One field of view of a urine filter membrane, 4× objective, 2028 × 1520 pixels.
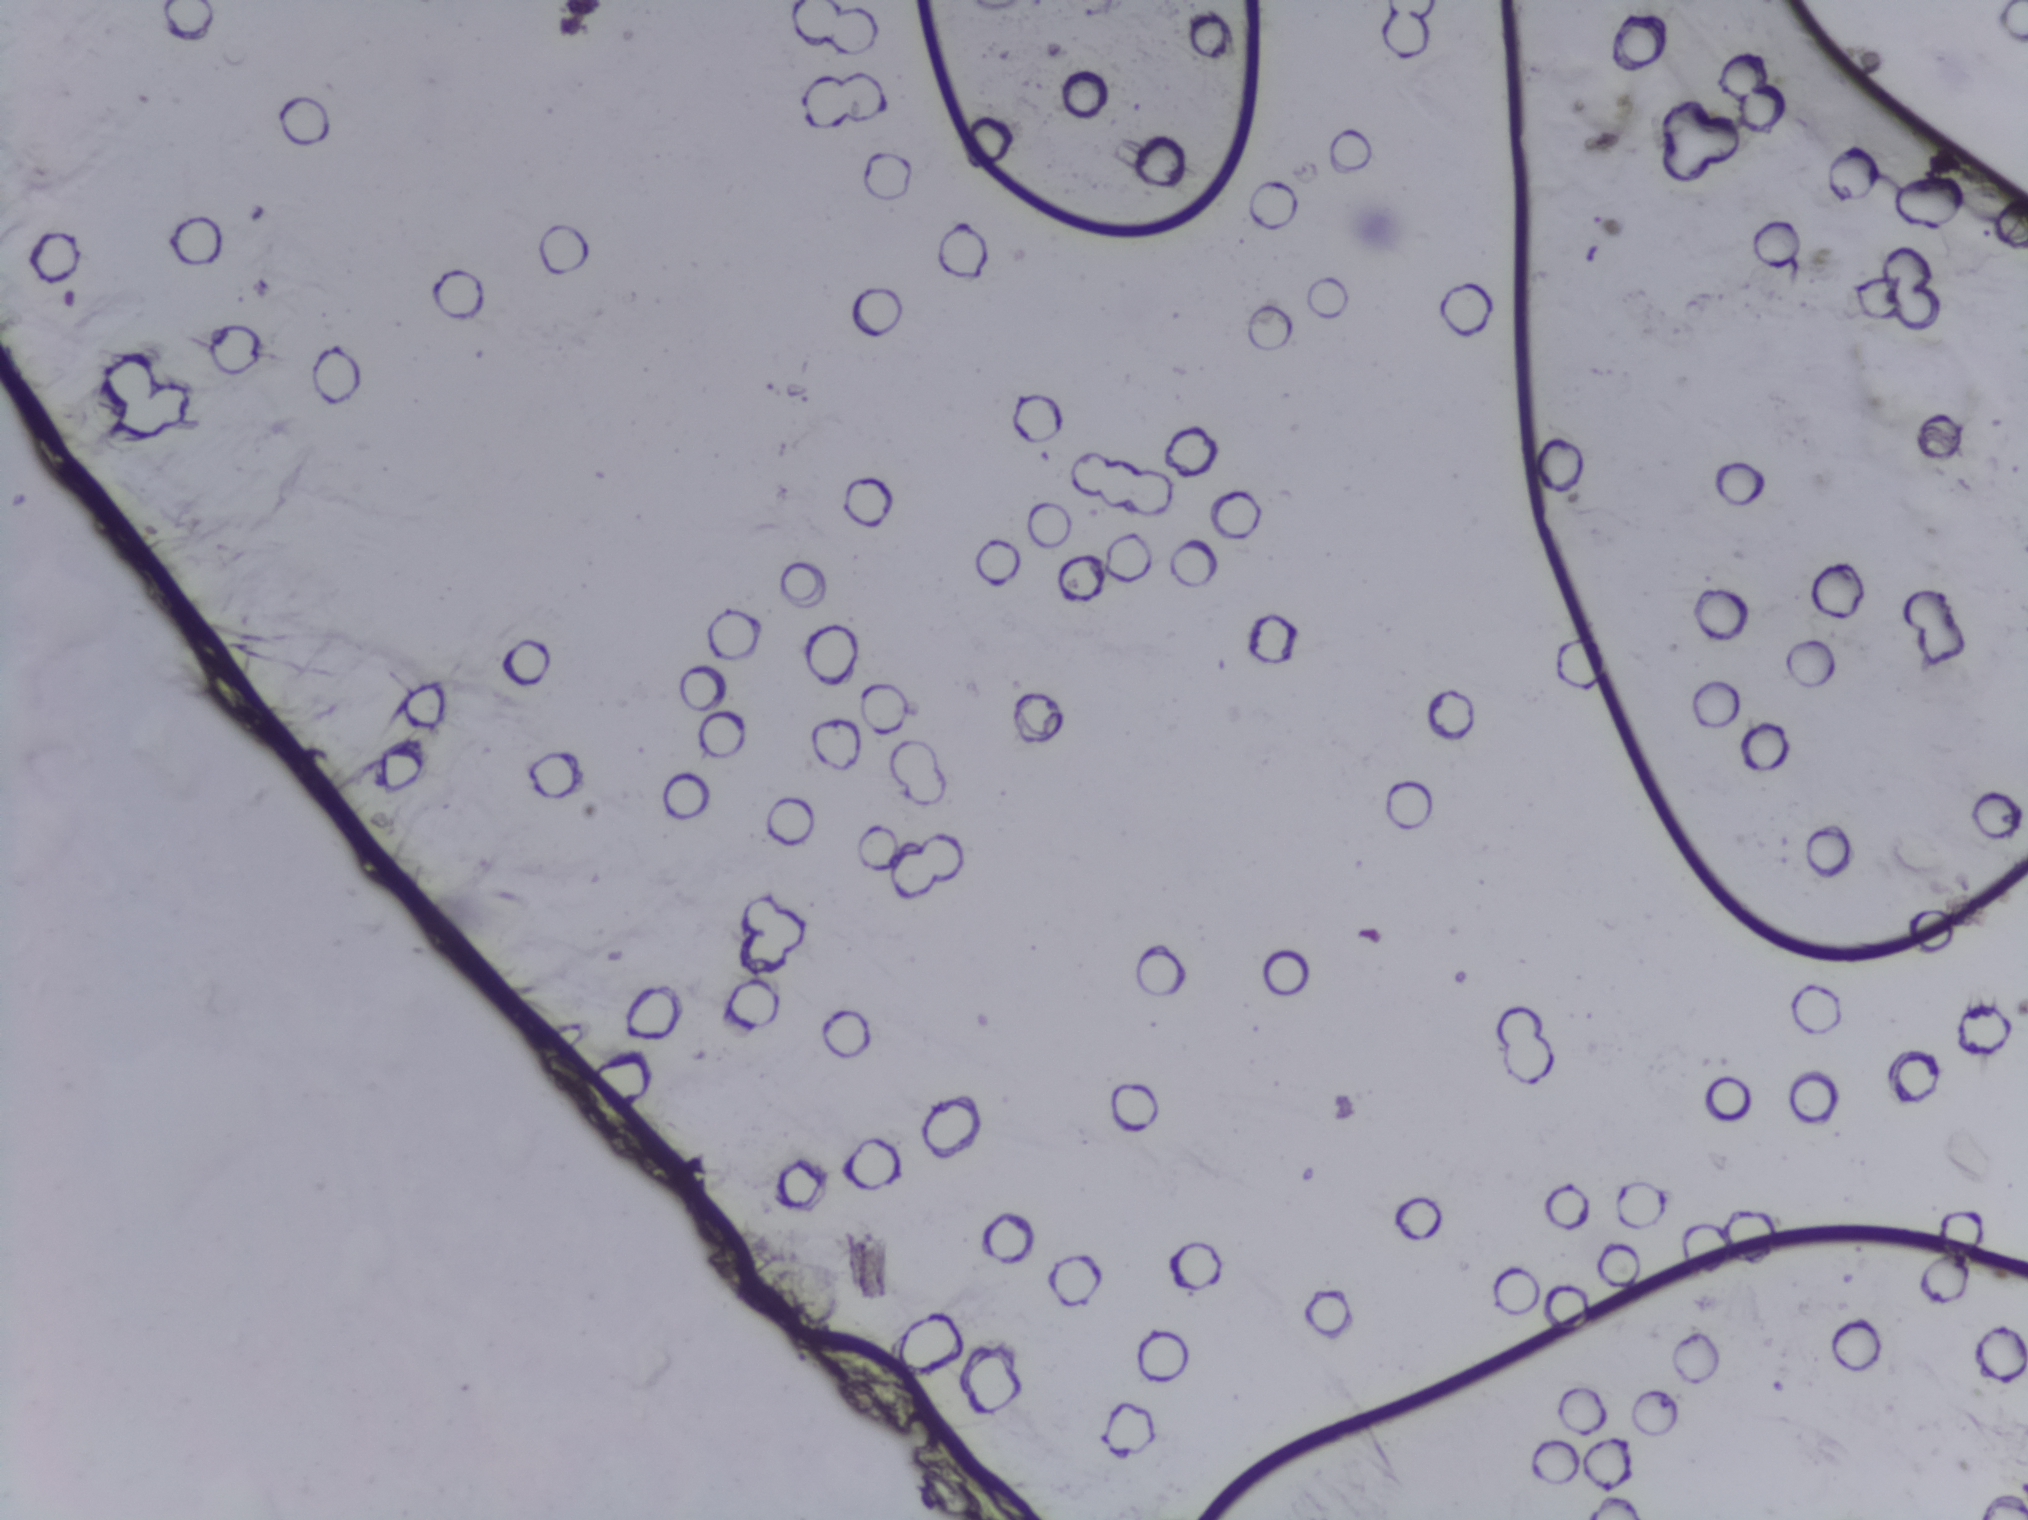
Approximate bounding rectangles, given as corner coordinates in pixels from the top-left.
No area of this image was outlined as a Schistosoma egg.